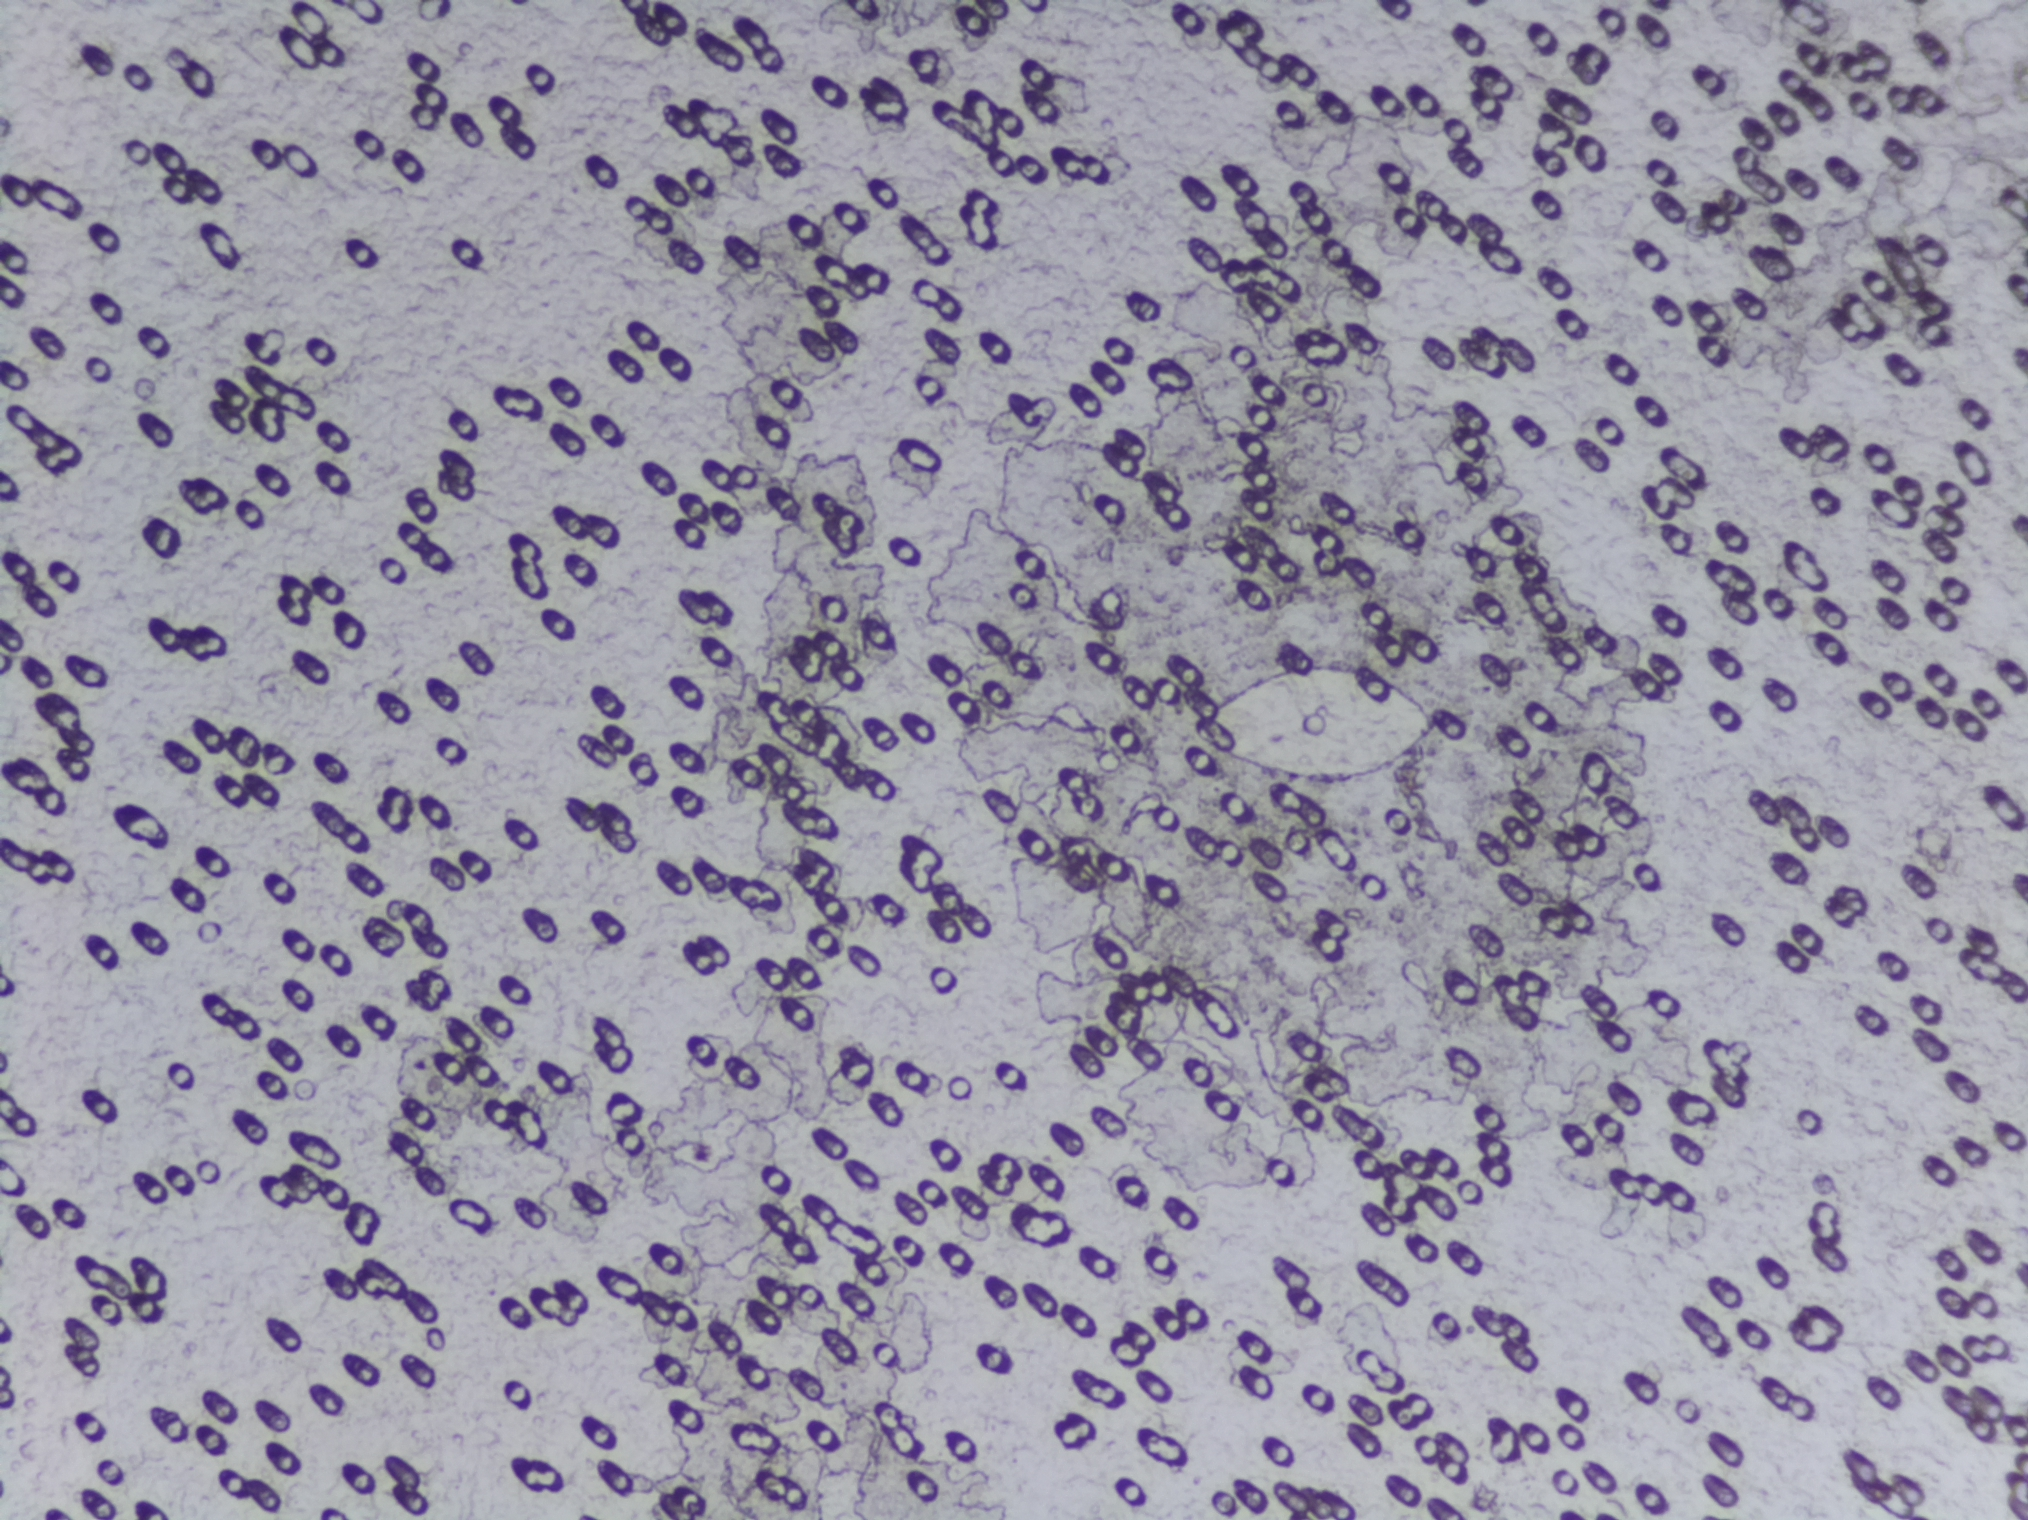
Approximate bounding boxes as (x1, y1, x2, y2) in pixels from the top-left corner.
Areas outlined as Schistosoma eggs:
1. (1179, 653, 1449, 786)
Eggs that touch can end up inside the same outlined area.
Photograph from an automated digital microscope: urine filter membrane, 4× objective. Field of view: about 1.5 mm wide and 1.1 mm high.